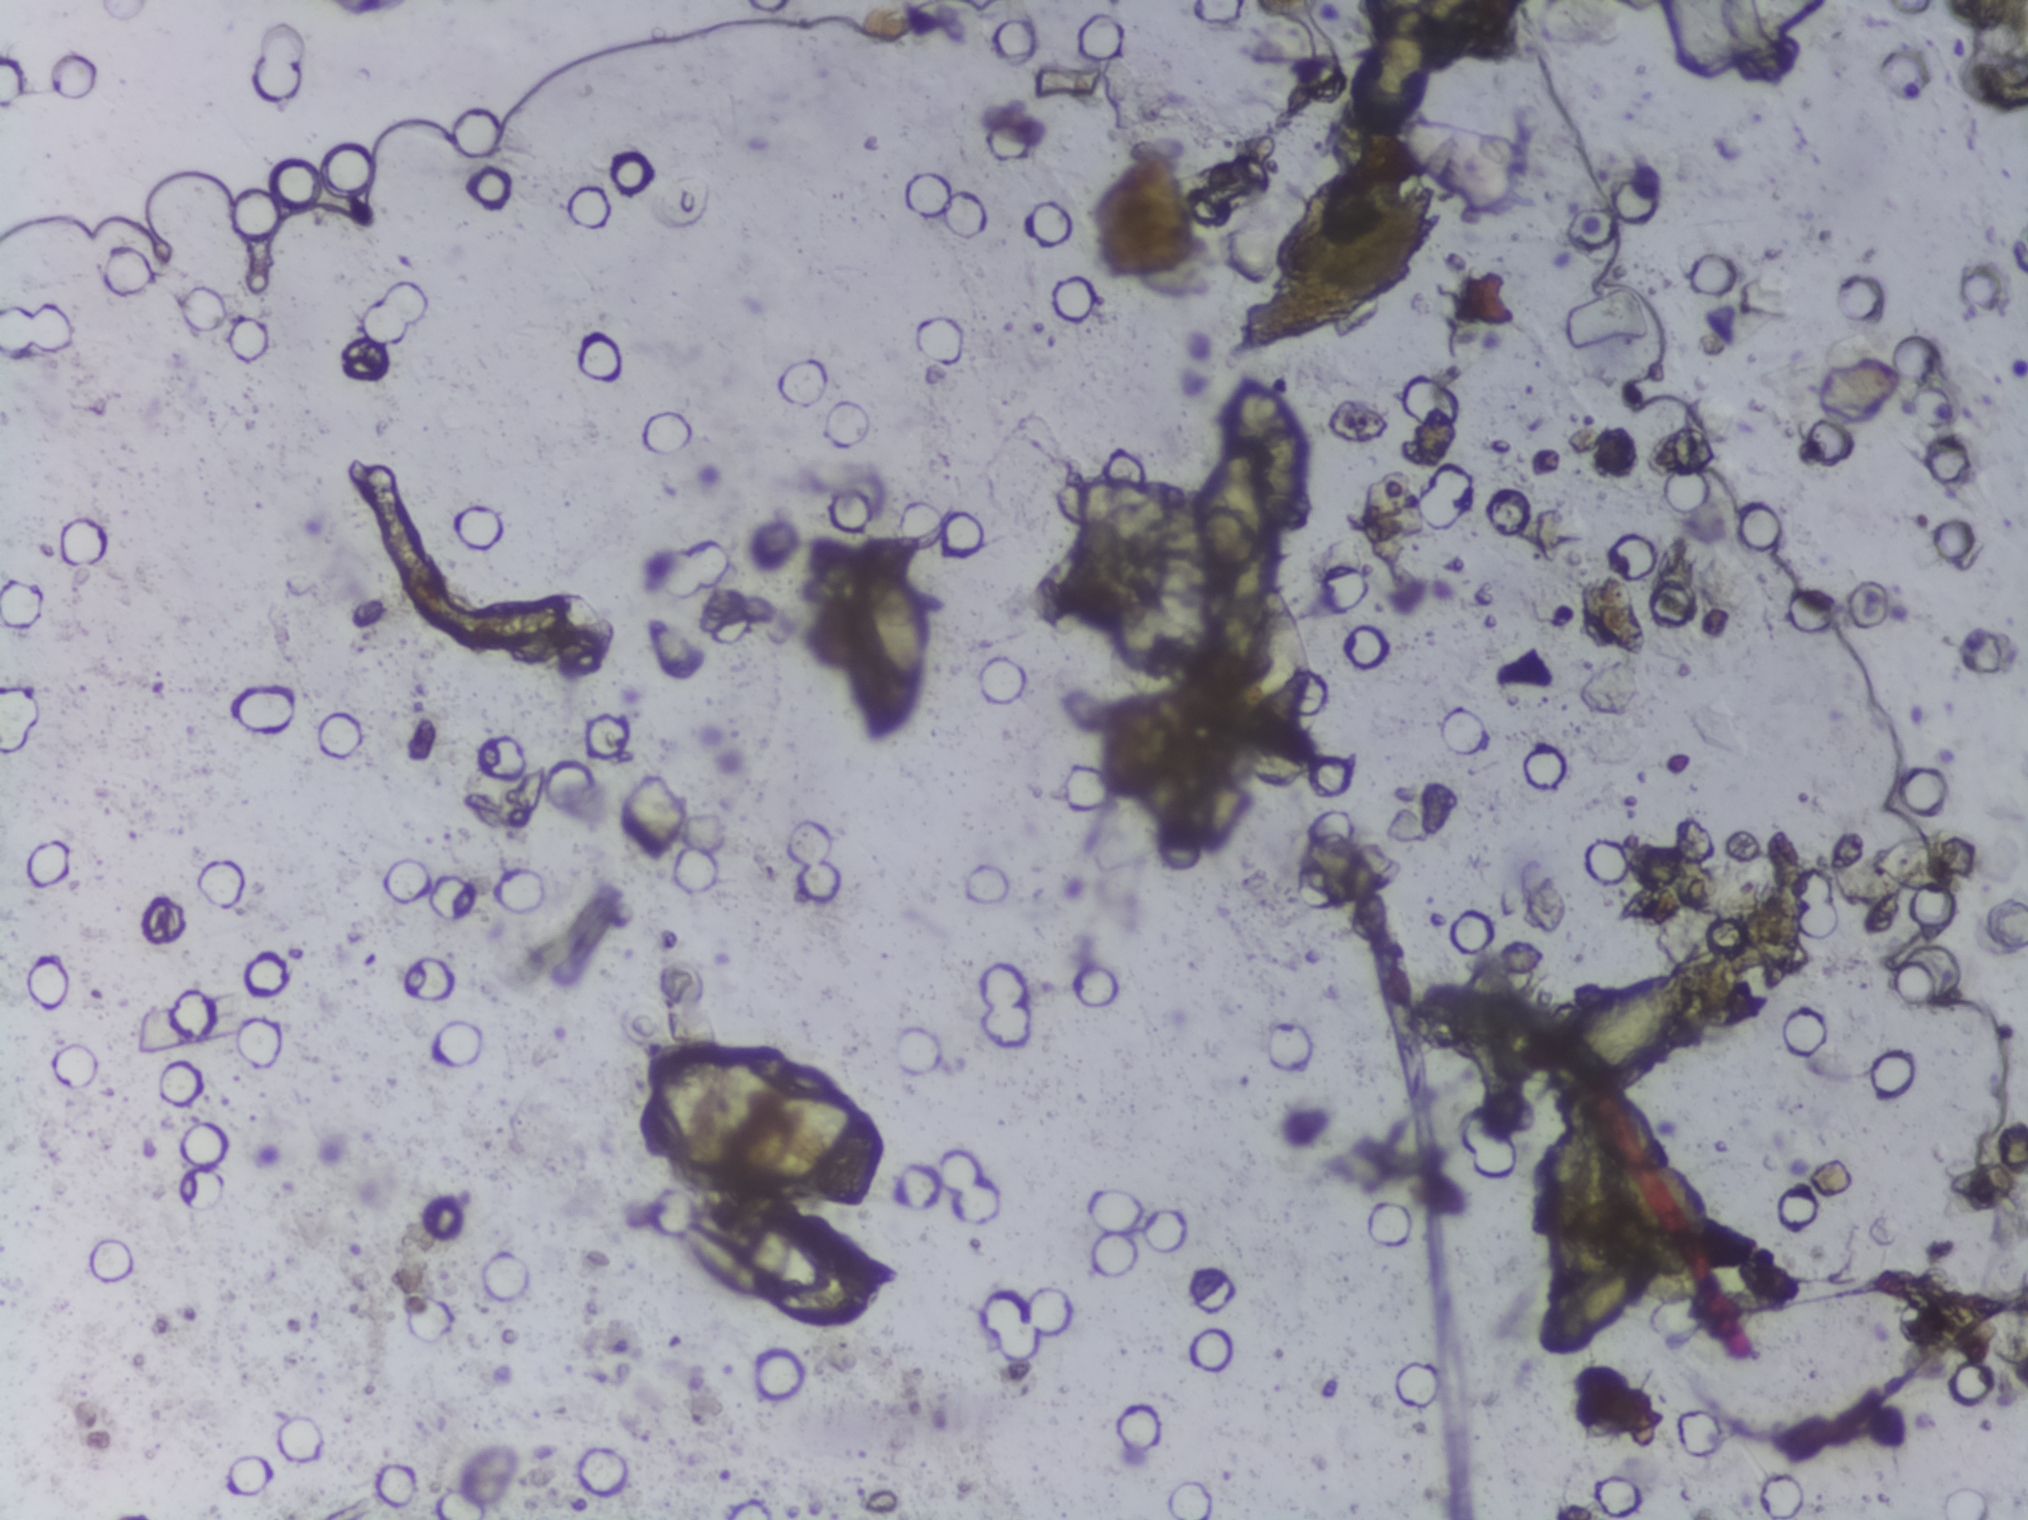
Microscope photograph (4× objective) of a membrane that a urine sample was filtered through.
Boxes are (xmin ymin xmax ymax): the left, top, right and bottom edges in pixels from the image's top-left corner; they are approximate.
Five areas of this image are outlined as Schistosoma eggs, from left to right: (xmin=850 ymin=543 xmax=934 ymax=685); (xmin=1174 ymin=365 xmax=1322 ymax=687); (xmin=1358 ymin=3 xmax=1433 ymax=132); (xmin=1536 ymin=1250 xmax=1659 ymax=1351); (xmin=1528 ymin=978 xmax=1692 ymax=1099). A single outlined area may contain several eggs.